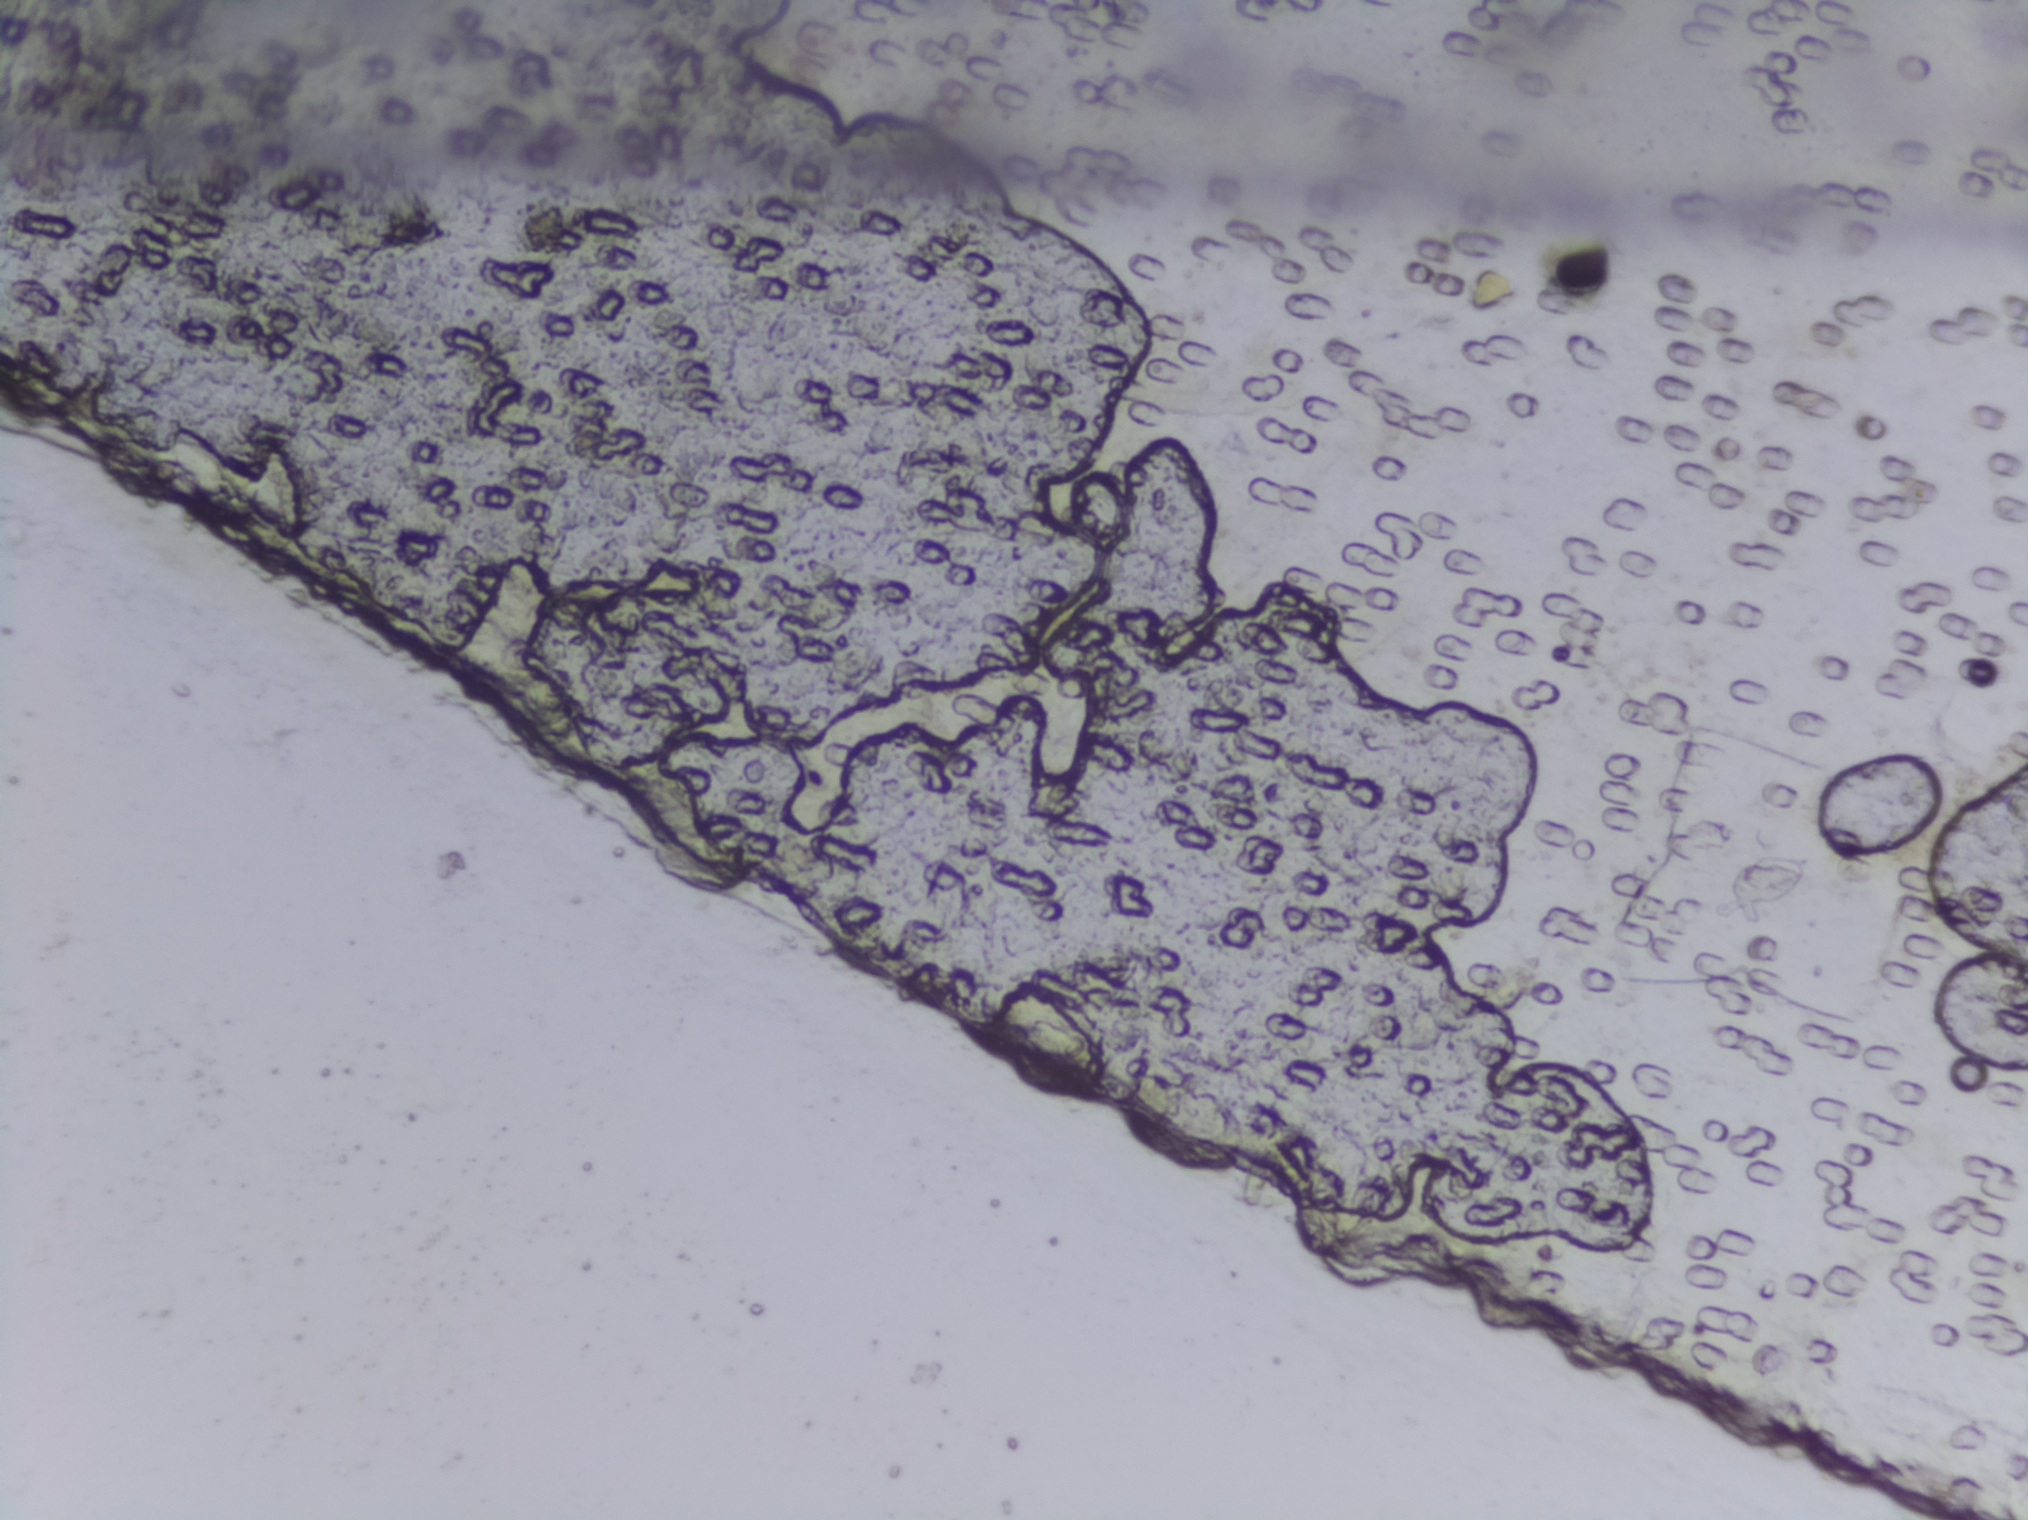
One field of view of a urine filter membrane, 4× objective, 2028 × 1520 pixels.
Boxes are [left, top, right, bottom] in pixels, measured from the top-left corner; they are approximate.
No Schistosoma egg is outlined in this image's expert annotation.